Microscope photograph (4× objective) of a membrane that a urine sample was filtered through. The field of view is about 1.5 mm × 1.1 mm.
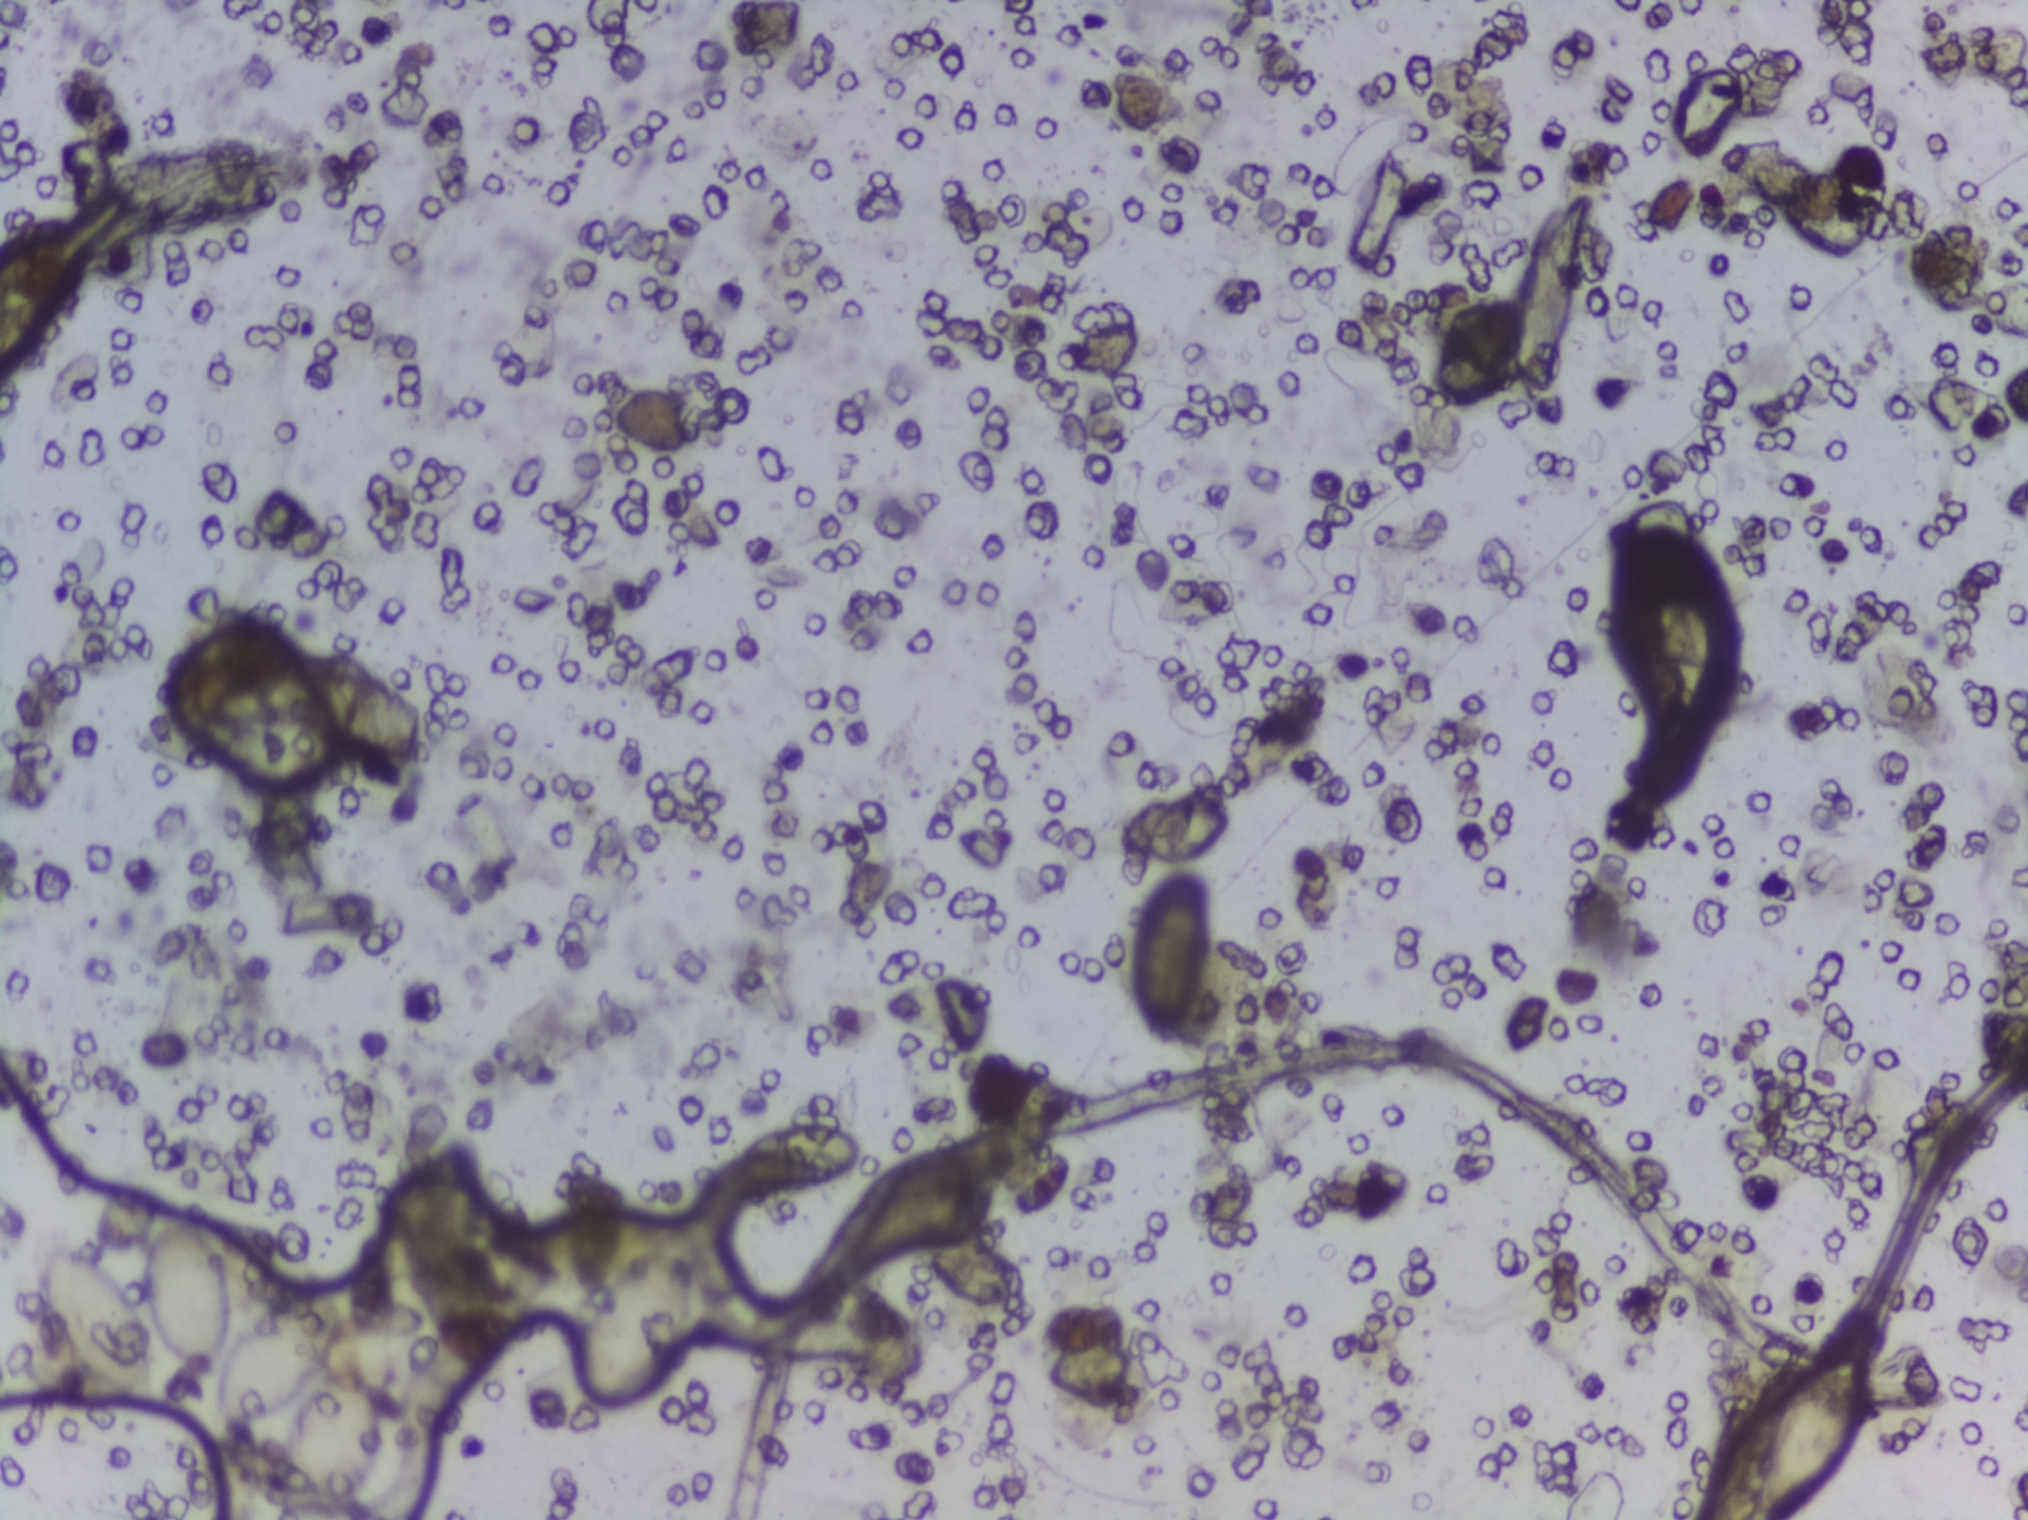
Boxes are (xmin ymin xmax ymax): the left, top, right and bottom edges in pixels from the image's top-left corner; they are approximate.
Schistosoma eggs are outlined in five areas of this image, listed from left to right: (xmin=41 ymin=1242 xmax=154 ymax=1407); (xmin=143 ymin=1211 xmax=386 ymax=1519) (reaching the bottom edge of the frame); (xmin=578 ymin=1231 xmax=694 ymax=1415); (xmin=1131 ymin=867 xmax=1207 ymax=1036); (xmin=1761 ymin=1356 xmax=1865 ymax=1515). Eggs that touch can end up inside the same outlined area.